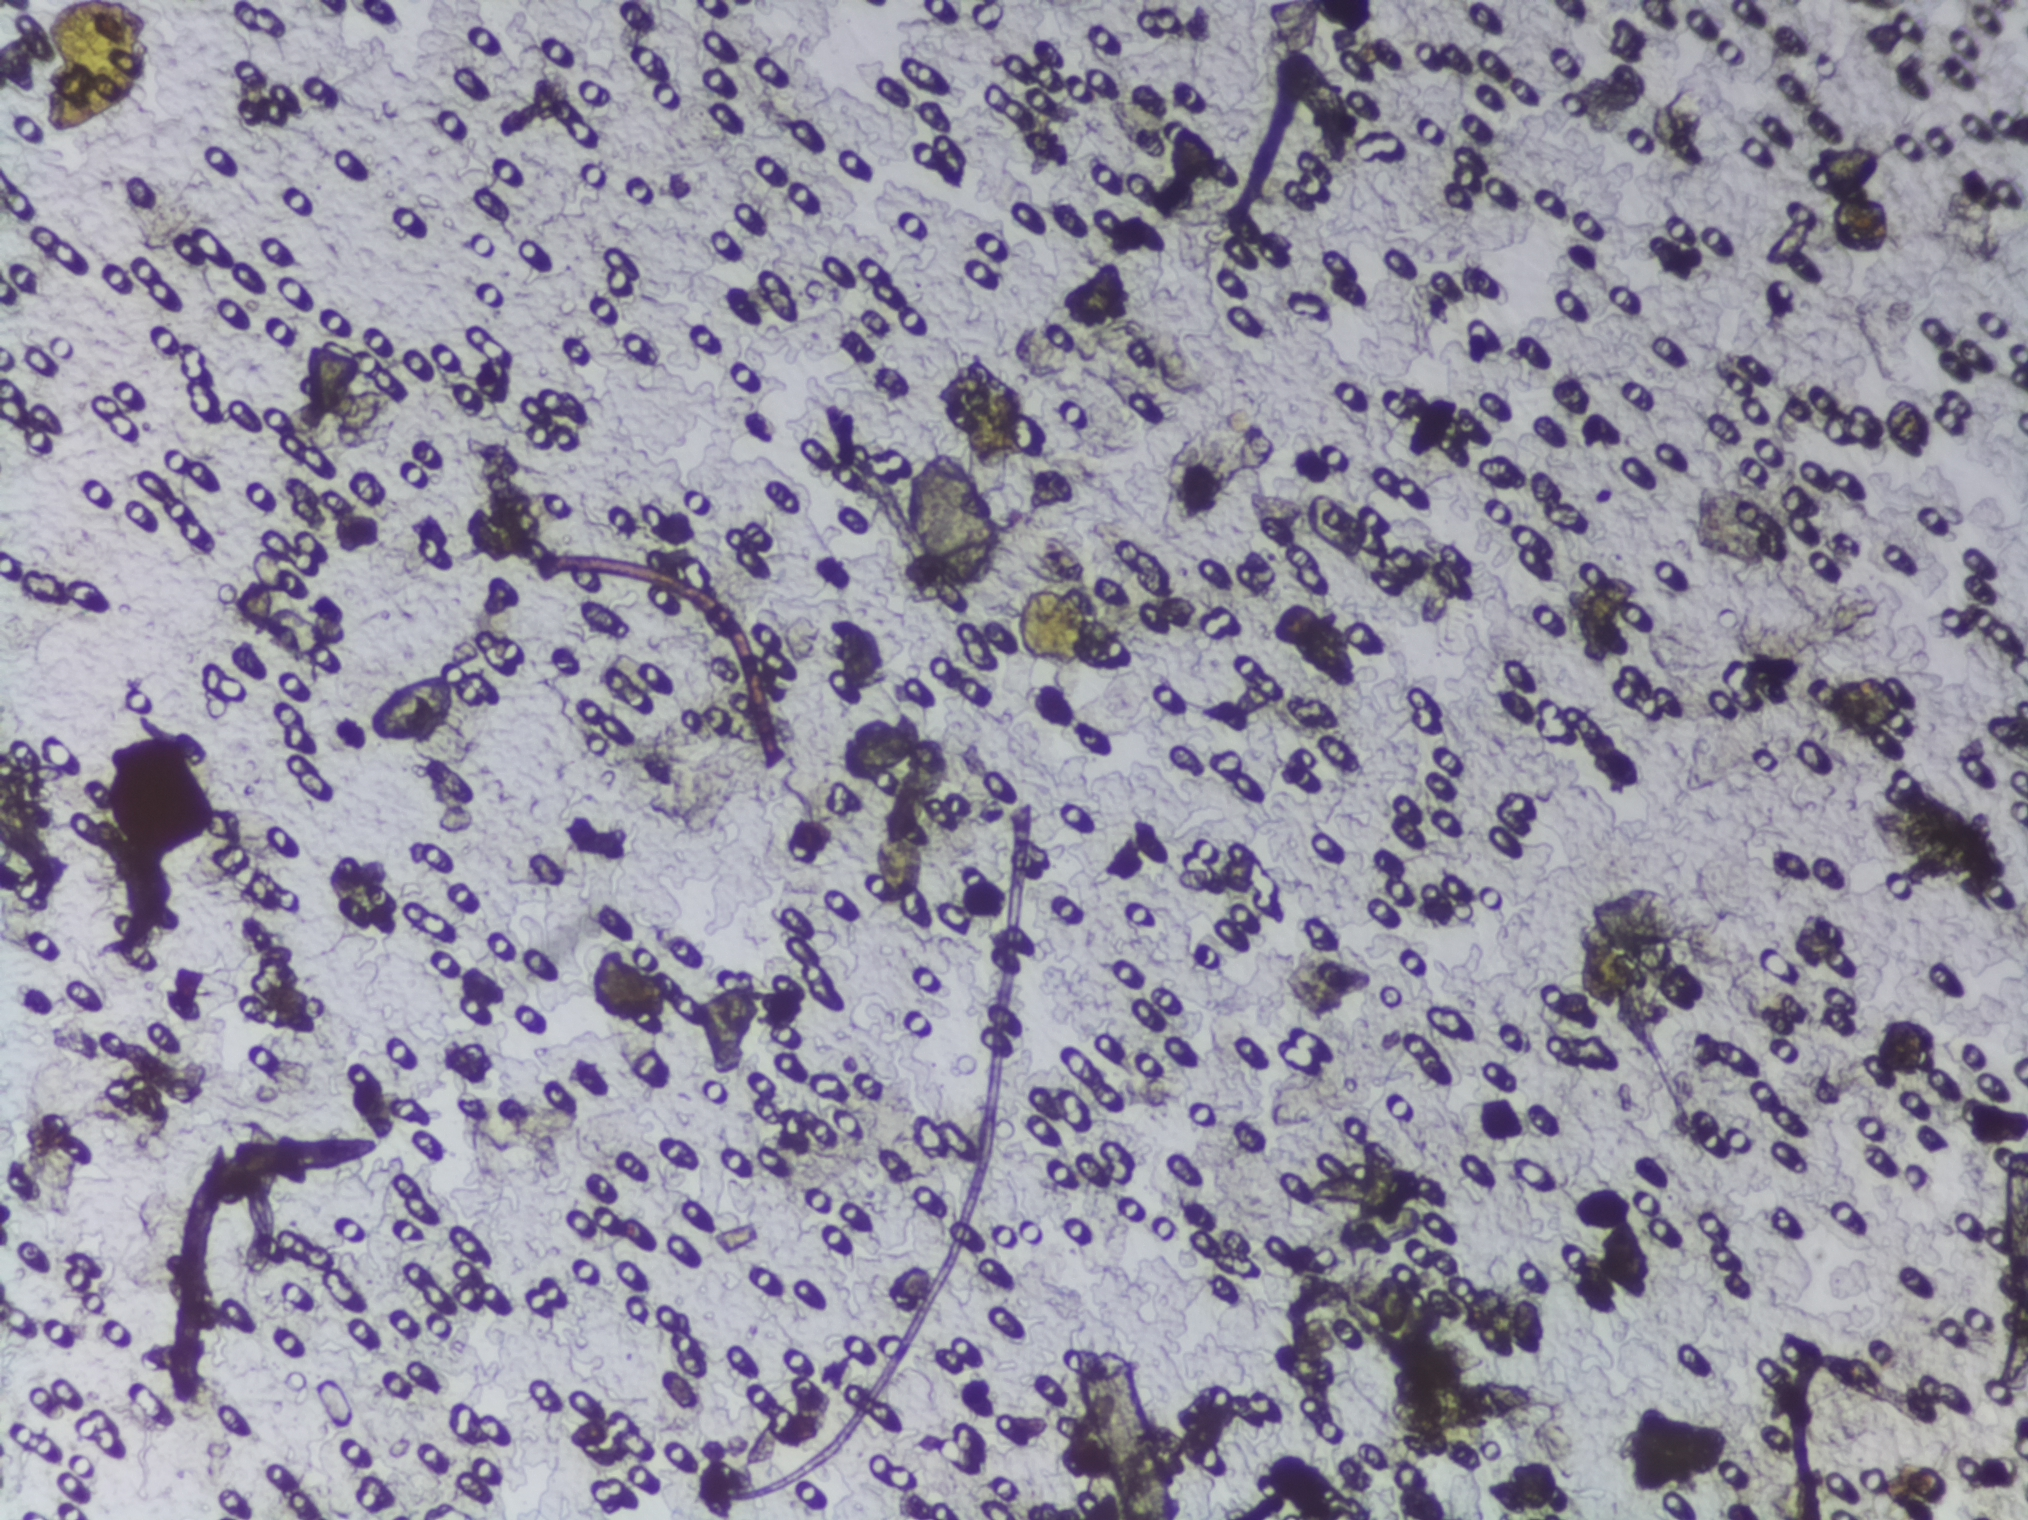
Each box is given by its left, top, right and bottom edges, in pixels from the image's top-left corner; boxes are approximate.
One area of this image is outlined as Schistosoma eggs: (left=370, top=671, right=459, bottom=742). About 0.2% of the image's pixels are marked (the marked pixels themselves, not the box around them). An outlined area can hold more than one egg.
Urine filtration membrane under a 4× objective, photographed by an automated digital microscope.